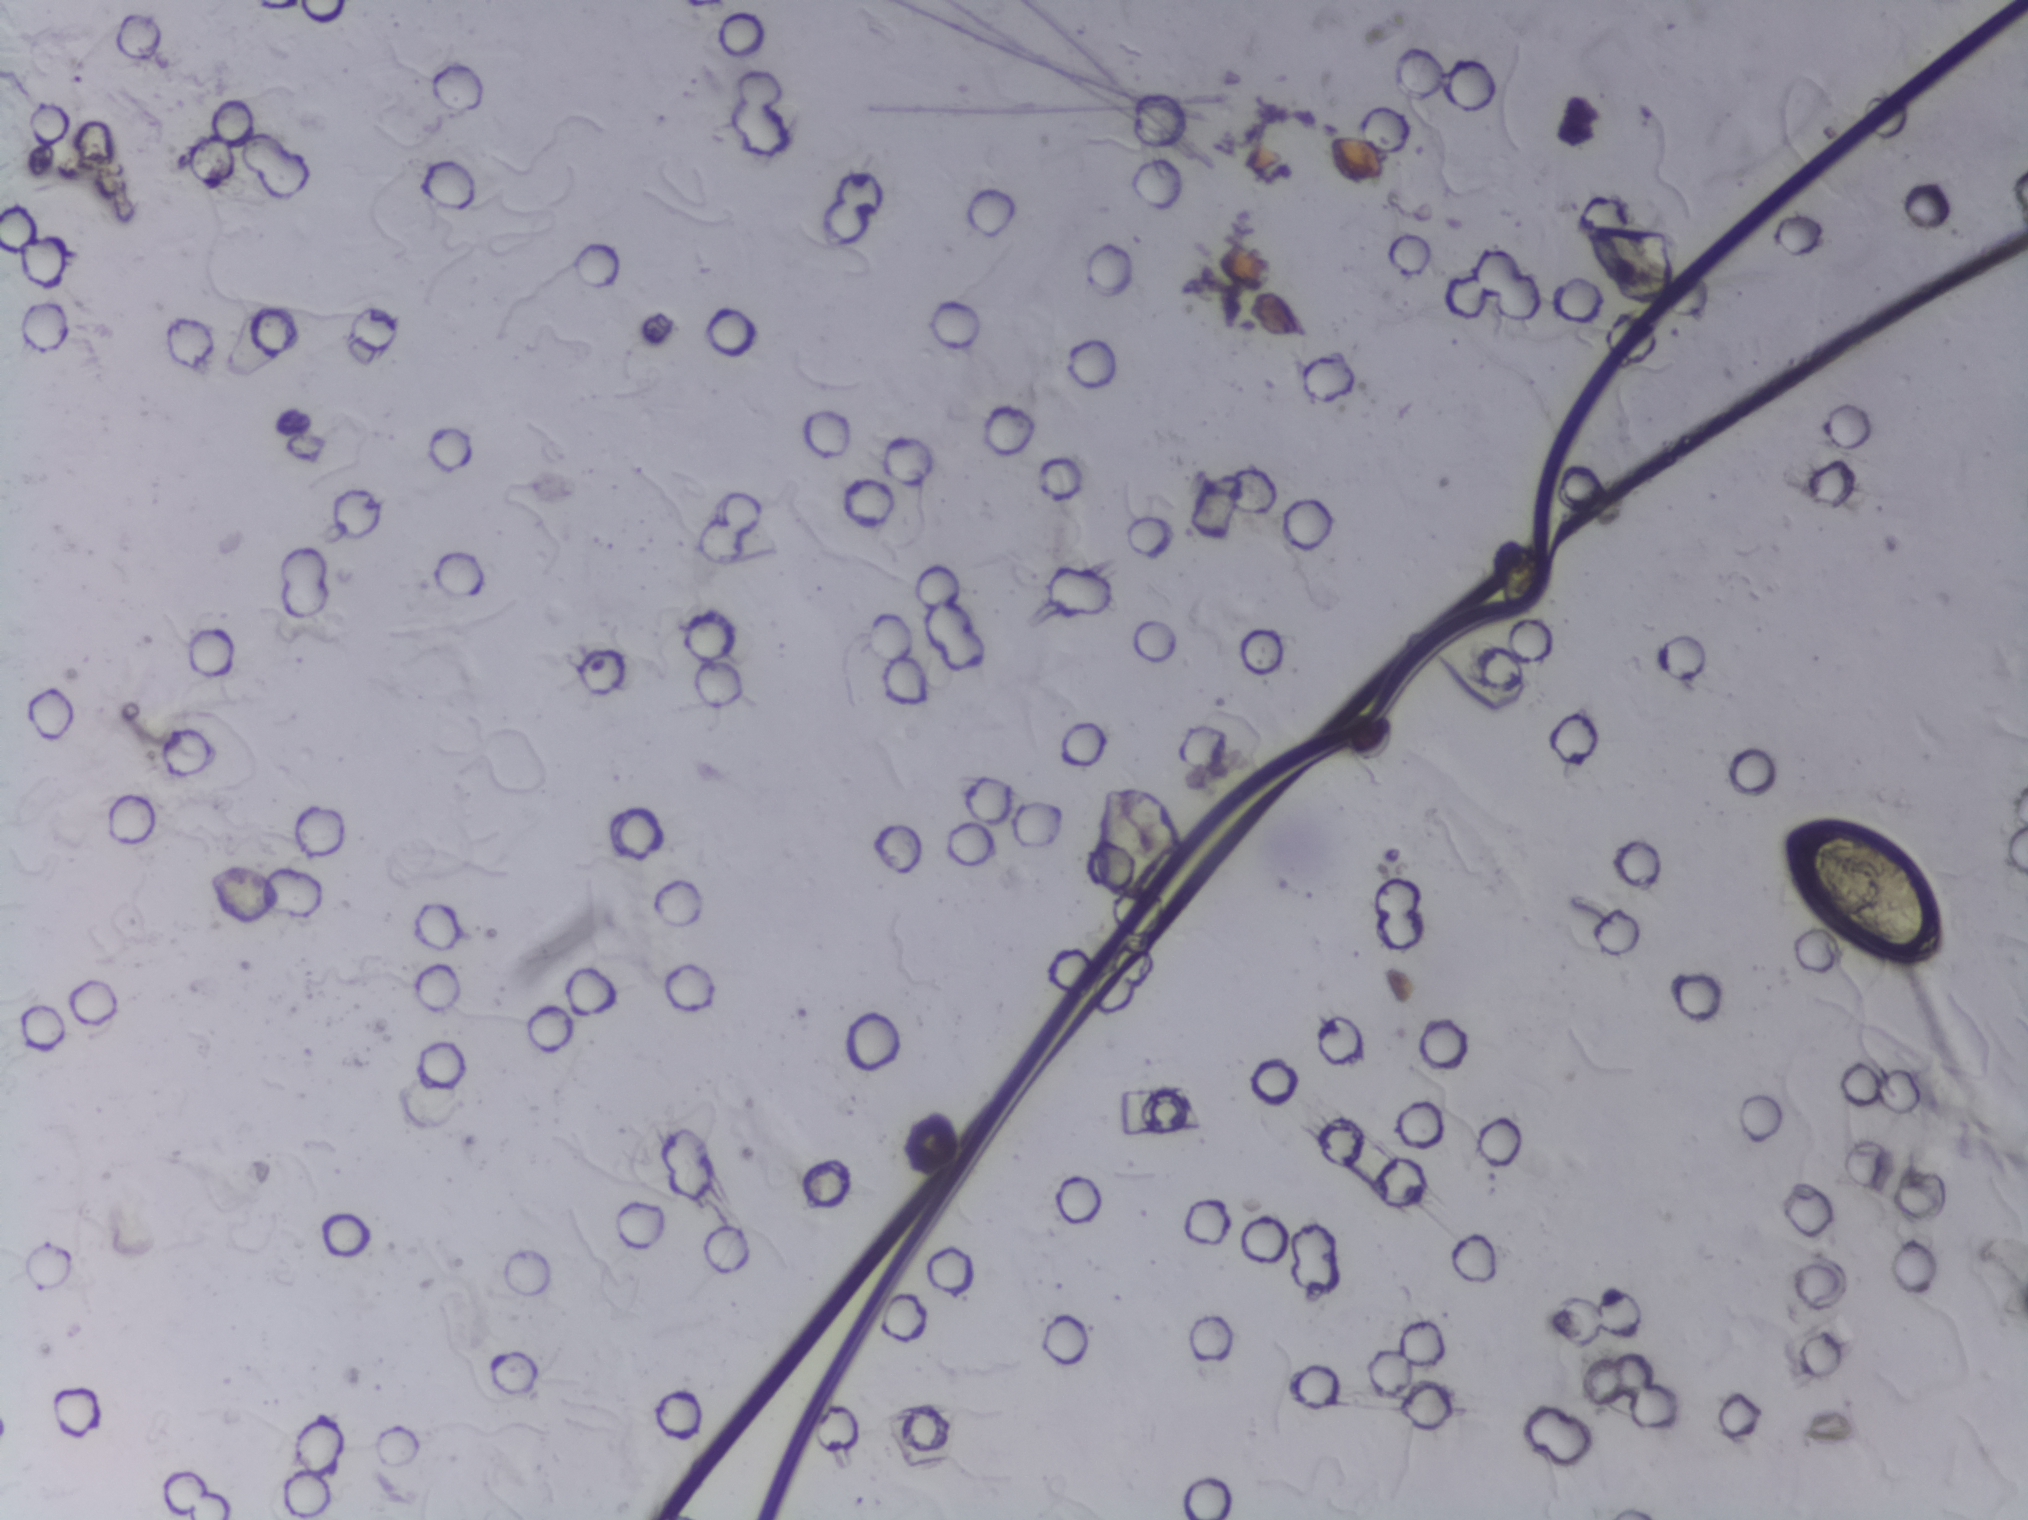
Urine filter membrane photographed through a 4× microscope objective.
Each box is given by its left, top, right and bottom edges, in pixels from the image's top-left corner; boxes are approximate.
The expert annotation outlines Schistosoma eggs at (left=1794, top=811, right=1947, bottom=970). Eggs that touch can end up inside the same outlined area. A marked egg may occasionally be S. mansoni rather than S. haematobium.